Microscope photograph (4× objective) of a membrane that a urine sample was filtered through.
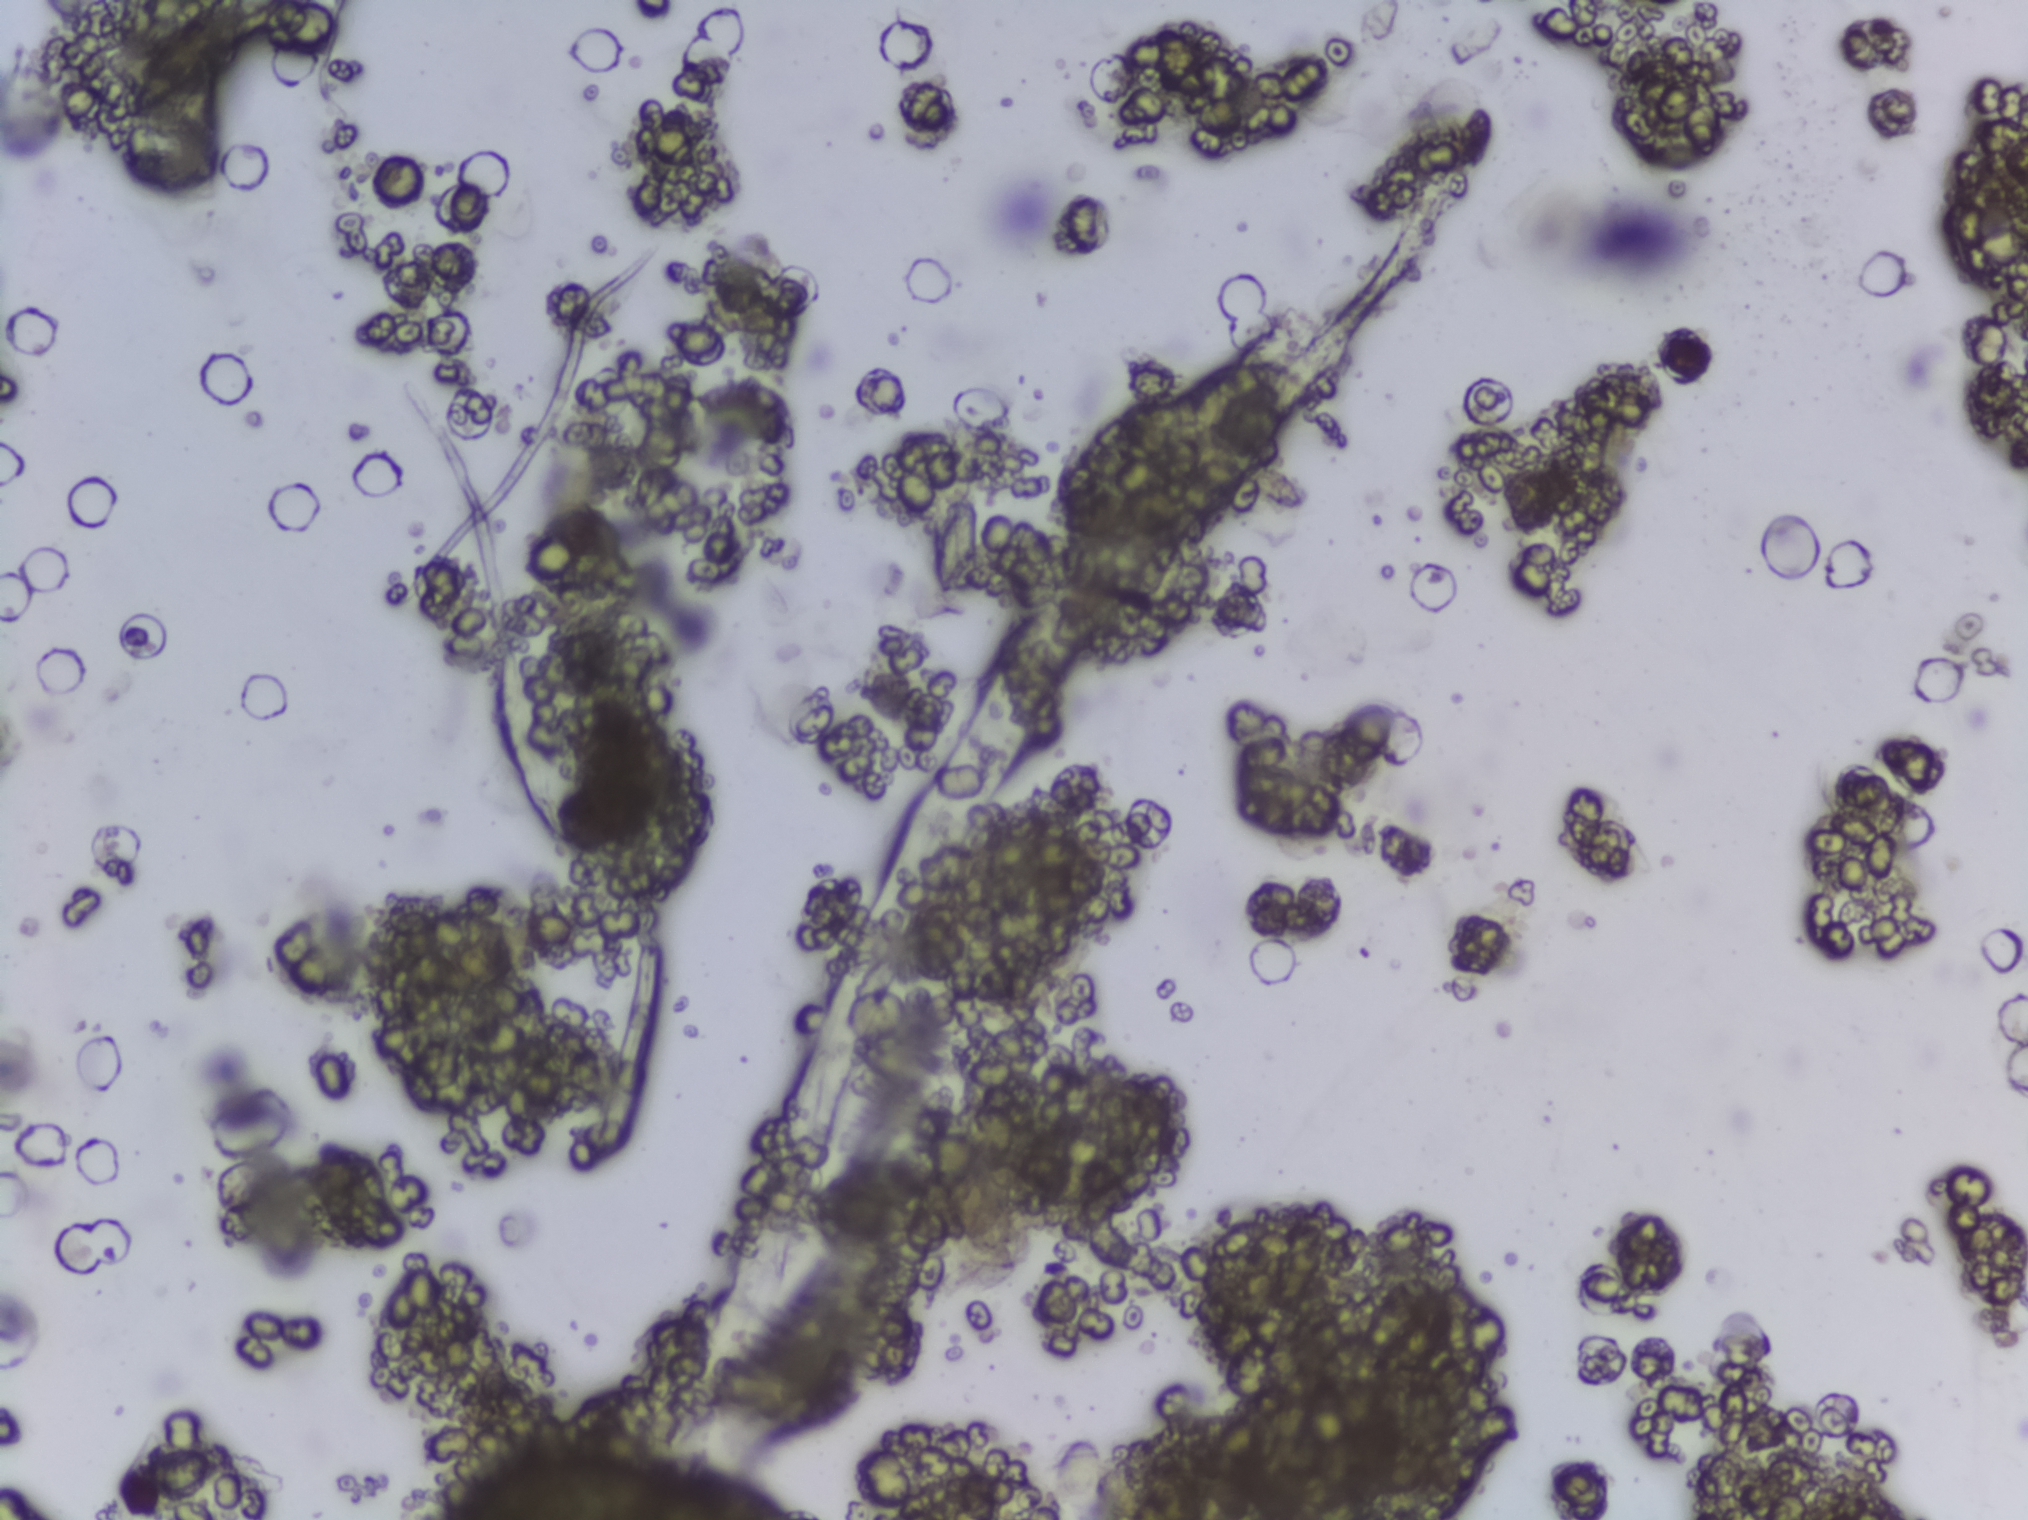
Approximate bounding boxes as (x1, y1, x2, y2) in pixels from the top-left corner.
No Schistosoma egg is outlined in this image's expert annotation.